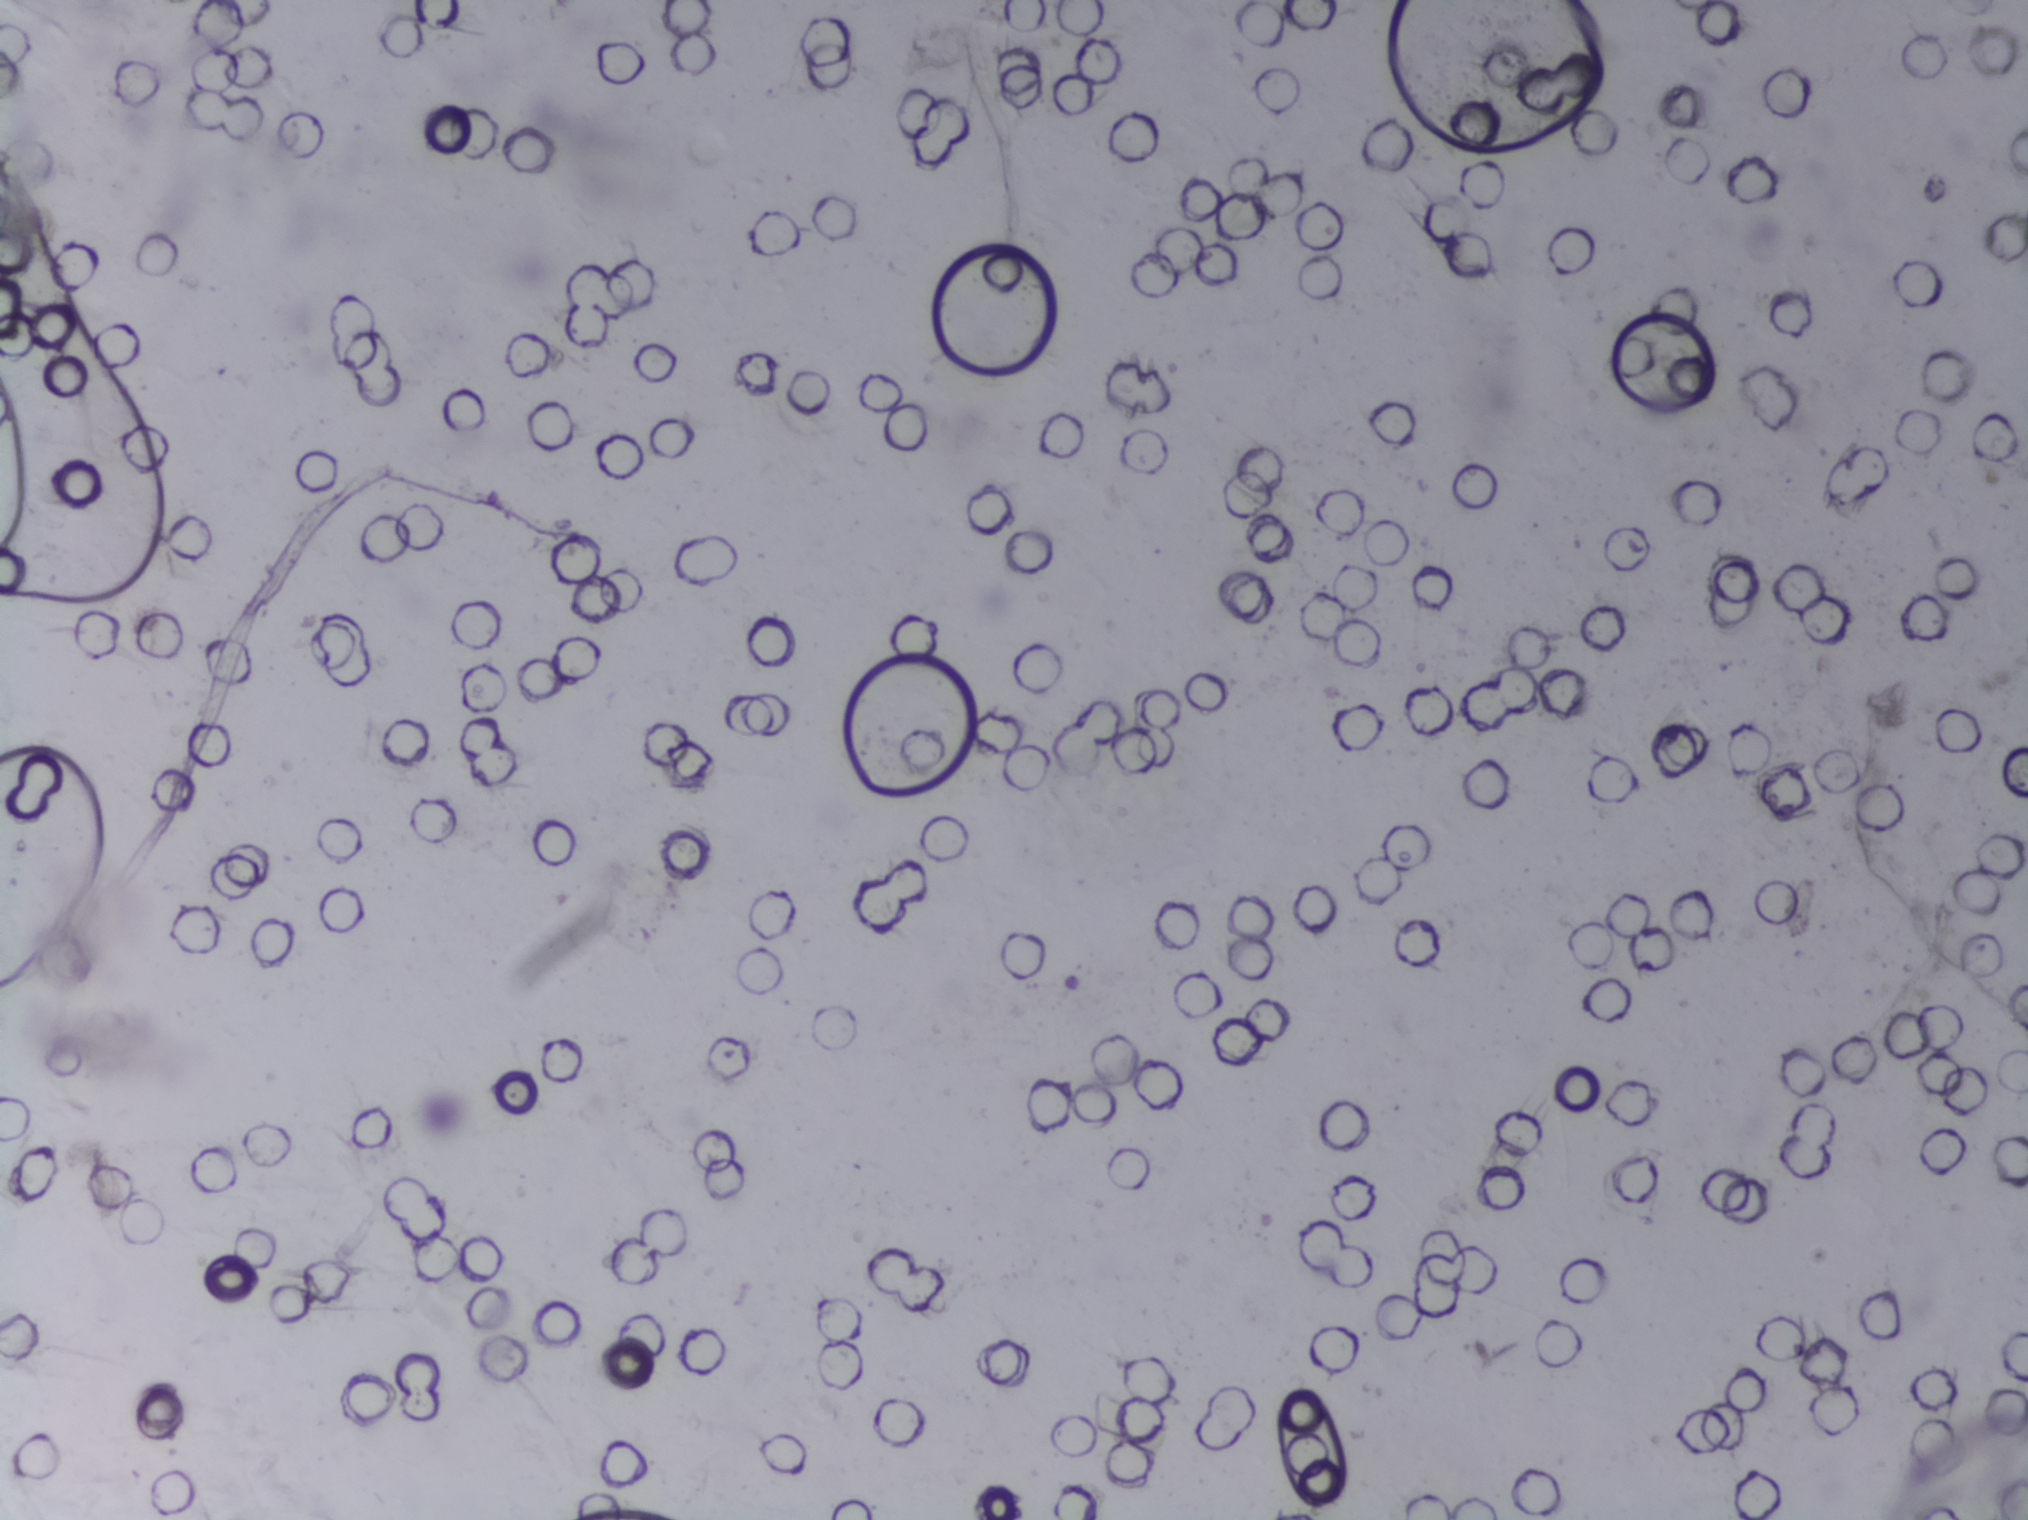
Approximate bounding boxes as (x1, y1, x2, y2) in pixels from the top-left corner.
No Schistosoma egg is outlined in this image's expert annotation.
Photograph from an automated digital microscope: urine filter membrane, 4× objective.